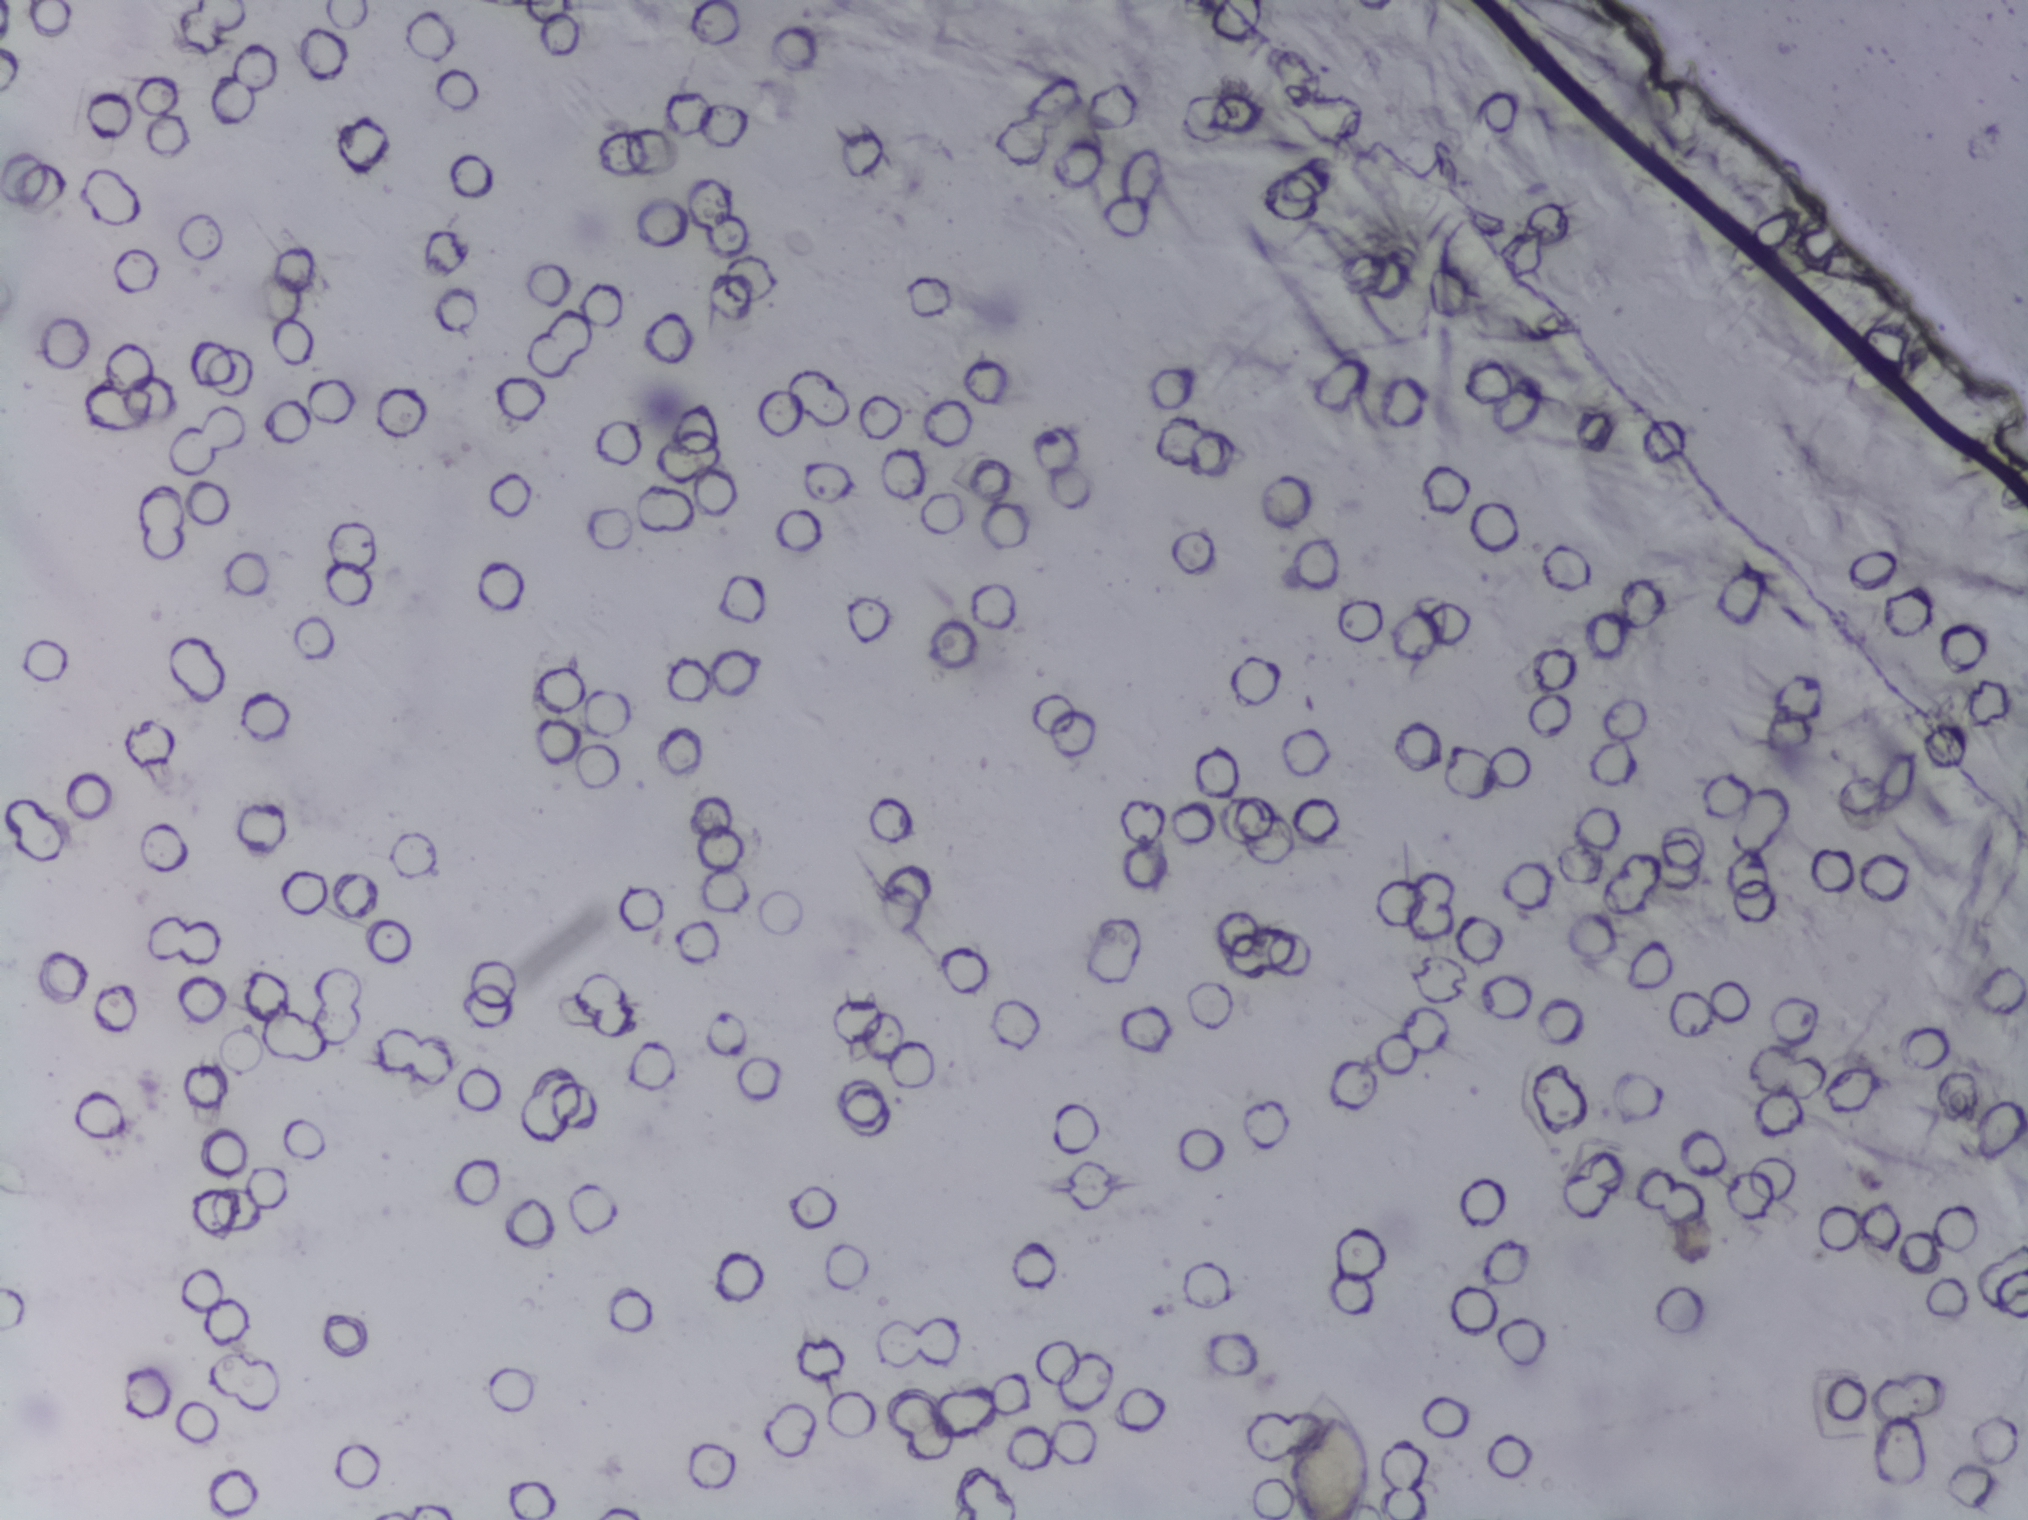
Urine filter membrane photographed through a 4× microscope objective. Field of view: about 1.5 mm wide and 1.1 mm high.
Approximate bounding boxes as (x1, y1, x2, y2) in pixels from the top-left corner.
Schistosoma eggs are outlined in the expert annotation at (1283, 1377, 1371, 1519) (reaching the bottom edge of the frame). The marked pixels themselves, not the box around them, cover about 0.3% of the image. An outlined area can hold more than one egg.